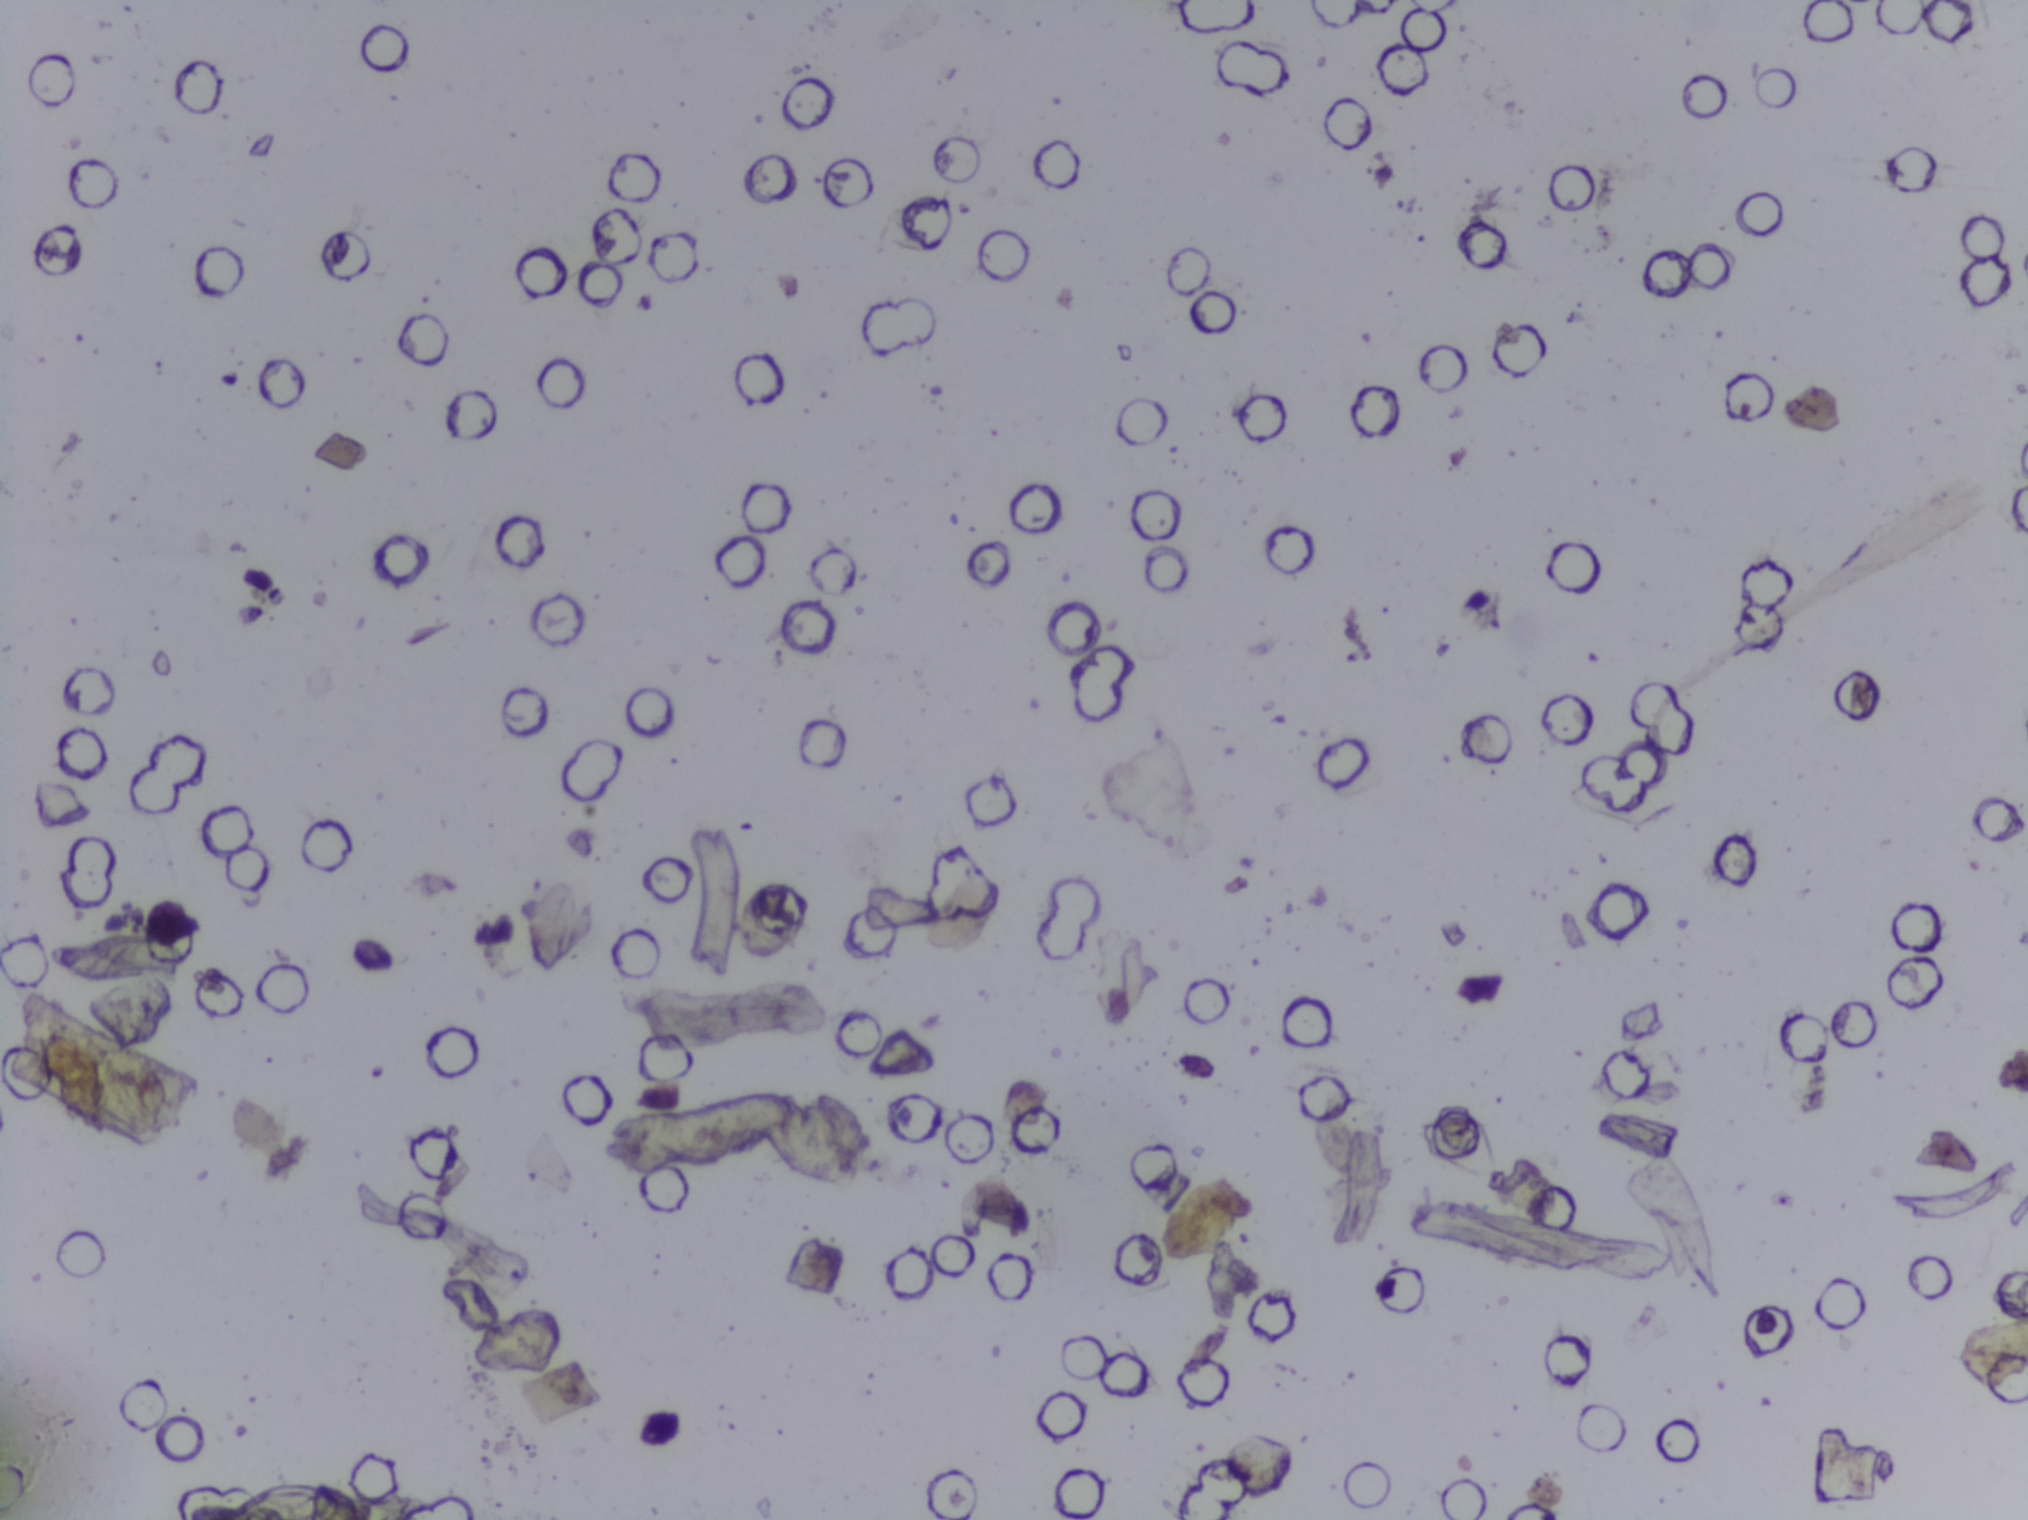
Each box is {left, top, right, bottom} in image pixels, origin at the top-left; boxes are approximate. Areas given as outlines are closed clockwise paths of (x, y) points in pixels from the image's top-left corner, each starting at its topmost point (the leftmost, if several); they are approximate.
No area of this image was outlined as a Schistosoma egg.
One field of view of a urine filter membrane, 4× objective, 2028 × 1520 pixels.